Photograph from an automated digital microscope: urine filter membrane, 4× objective.
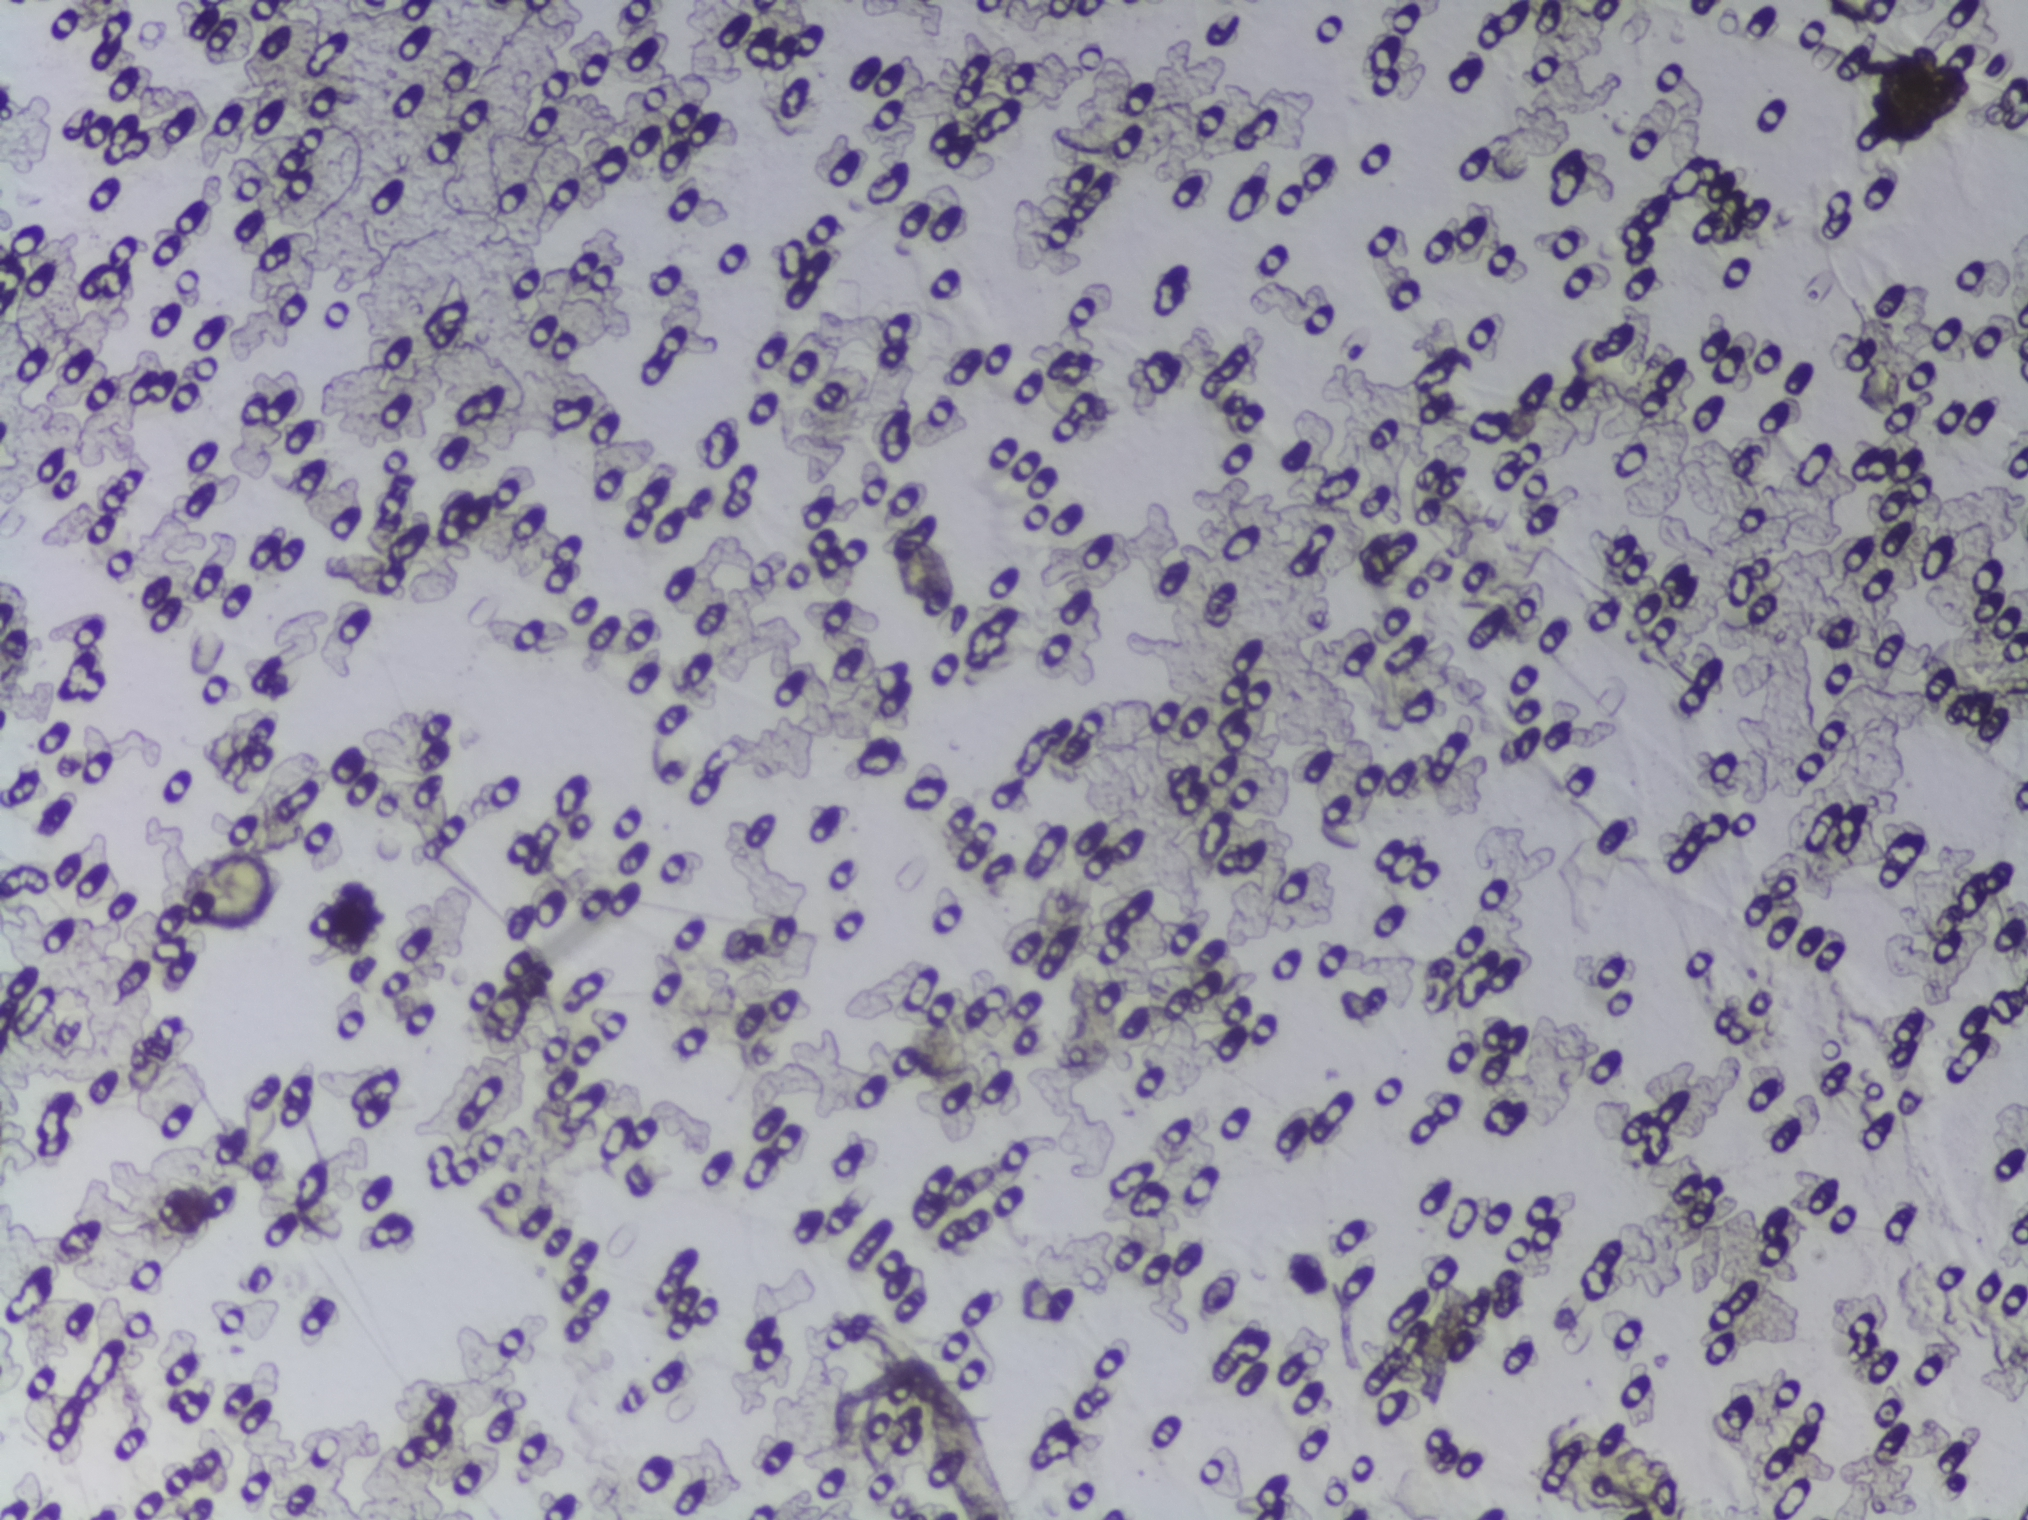
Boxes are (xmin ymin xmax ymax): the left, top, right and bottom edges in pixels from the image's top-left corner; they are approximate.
Schistosoma eggs: none outlined.